One field of view of a urine filter membrane, 4× objective, 2028 × 1520 pixels.
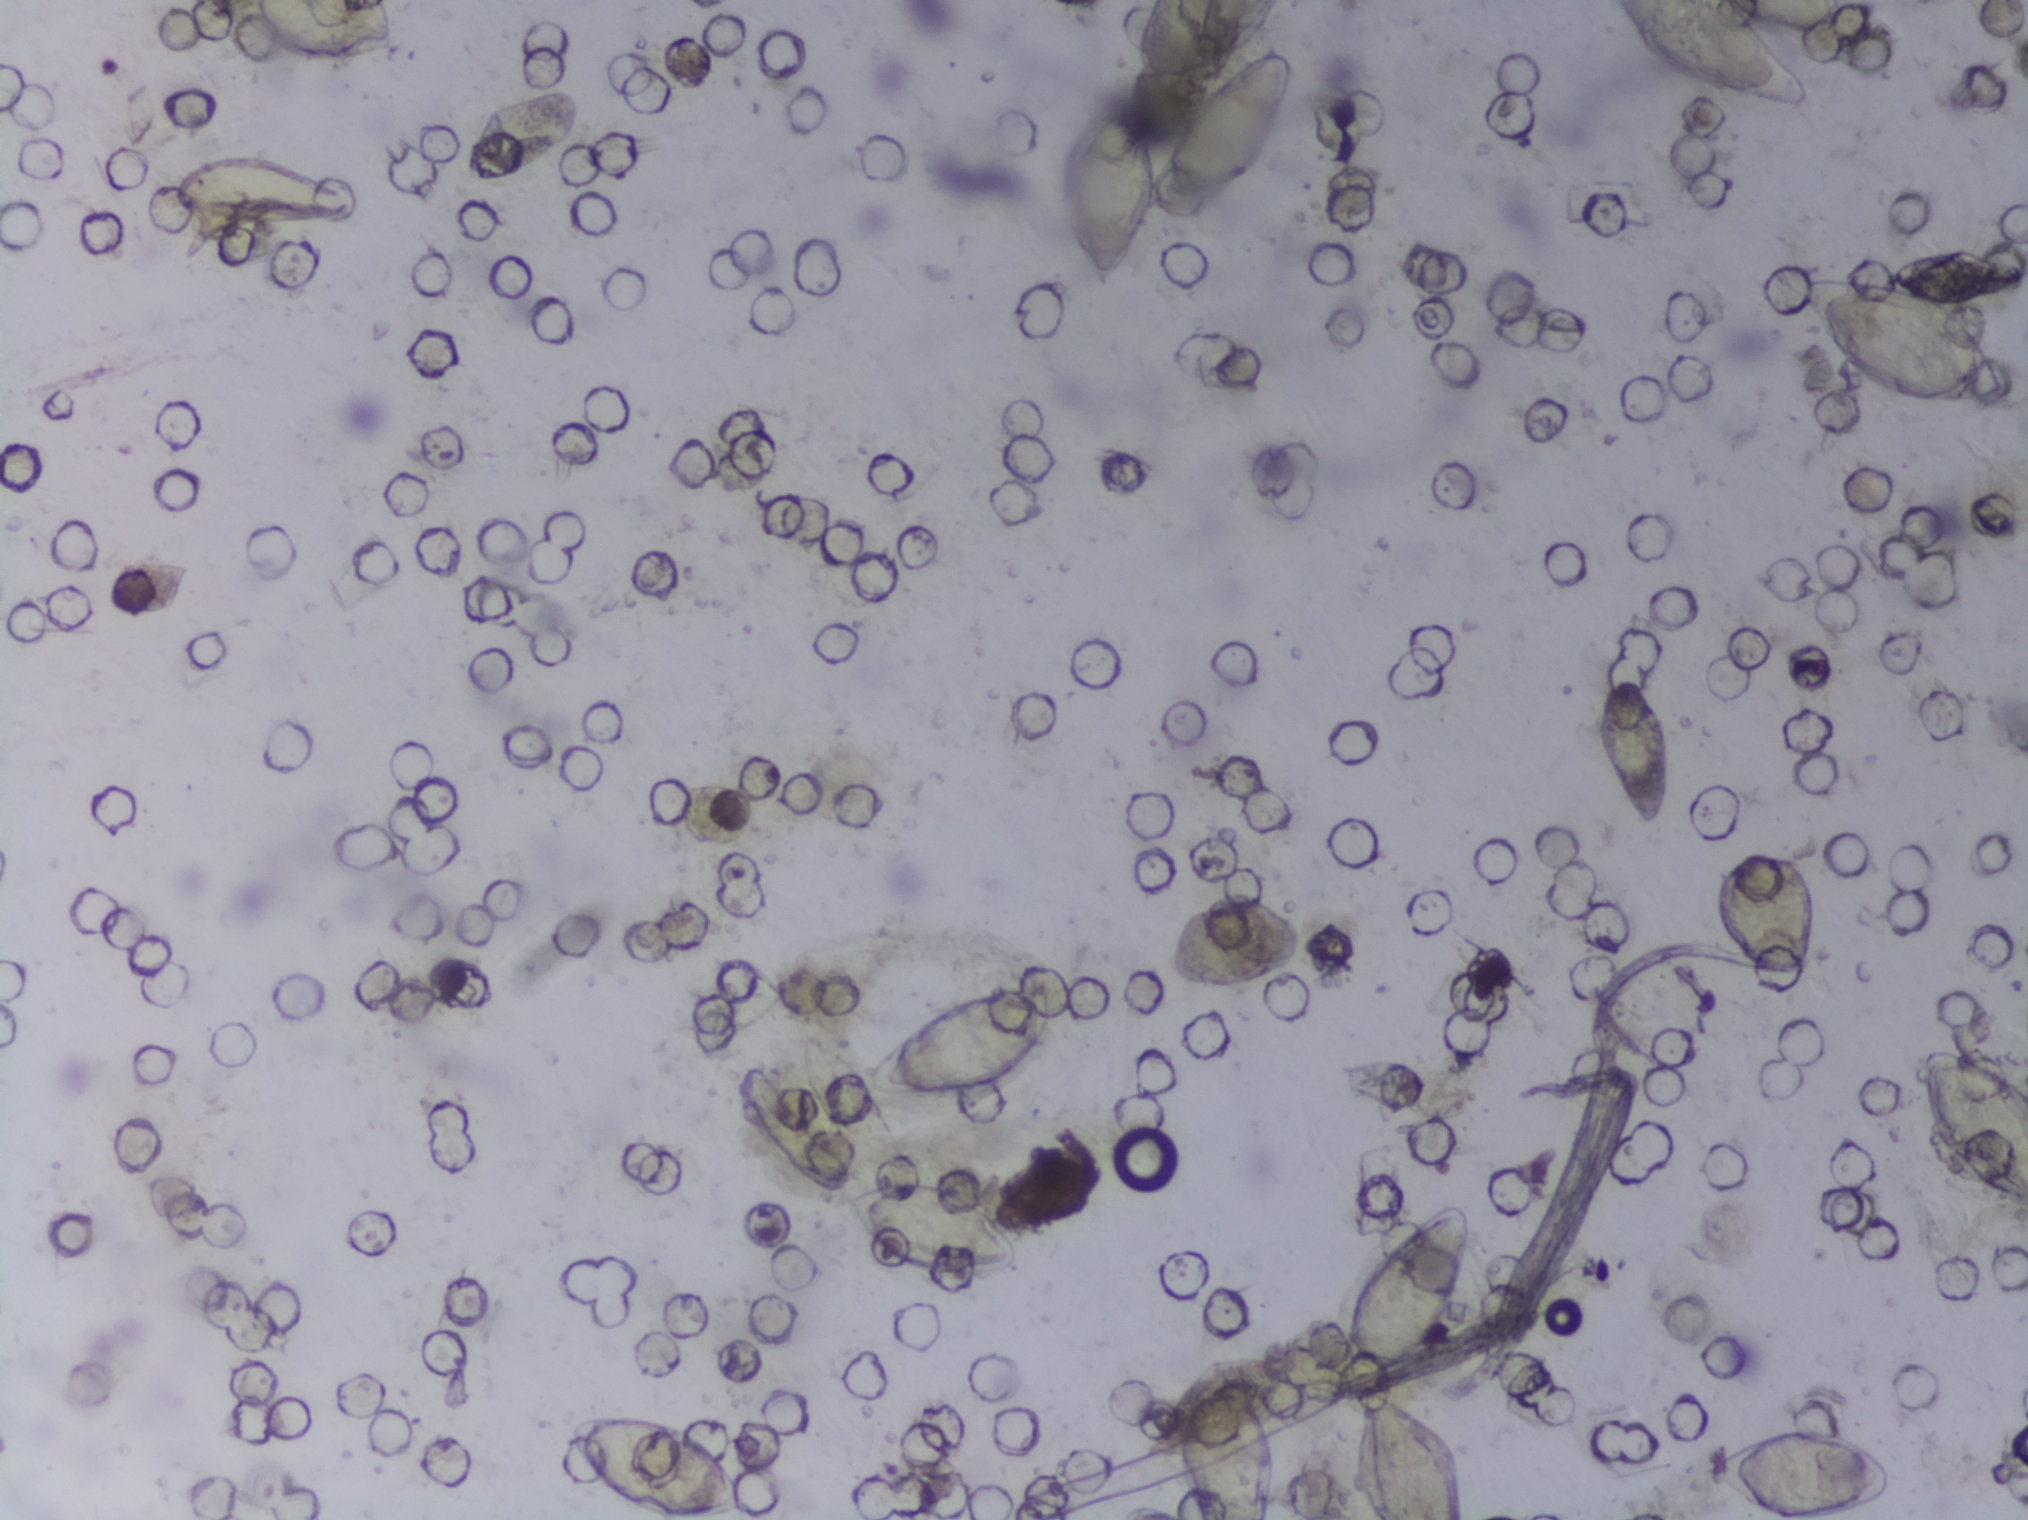
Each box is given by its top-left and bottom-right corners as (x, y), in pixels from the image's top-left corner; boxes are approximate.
Findings: 17 areas outlined as Schistosoma eggs. Locations, left to right: top-left (171, 152), bottom-right (358, 266); top-left (209, 0), bottom-right (410, 64) (reaching the top edge of the frame); top-left (462, 89), bottom-right (583, 188); top-left (563, 1412), bottom-right (758, 1519) (reaching the bottom edge of the frame); top-left (834, 1177), bottom-right (1019, 1280); top-left (865, 976), bottom-right (1054, 1096); top-left (1056, 89), bottom-right (1158, 293); top-left (1134, 0), bottom-right (1279, 78) (reaching the top edge of the frame); top-left (1176, 1376), bottom-right (1277, 1519) (reaching the bottom edge of the frame); top-left (1162, 45), bottom-right (1295, 208); top-left (1333, 1201), bottom-right (1472, 1519) (reaching the bottom edge of the frame); top-left (1596, 675), bottom-right (1673, 827); top-left (1610, 0), bottom-right (1815, 110) (reaching the top edge of the frame); top-left (1715, 849), bottom-right (1821, 977); top-left (1700, 1426), bottom-right (1896, 1519) (reaching the bottom edge of the frame); top-left (1793, 276), bottom-right (2012, 411); top-left (1918, 1048), bottom-right (2027, 1206) (reaching the right edge of the frame). An outlined area can hold more than one egg.